Urine filtration membrane under a 4× objective, photographed by an automated digital microscope.
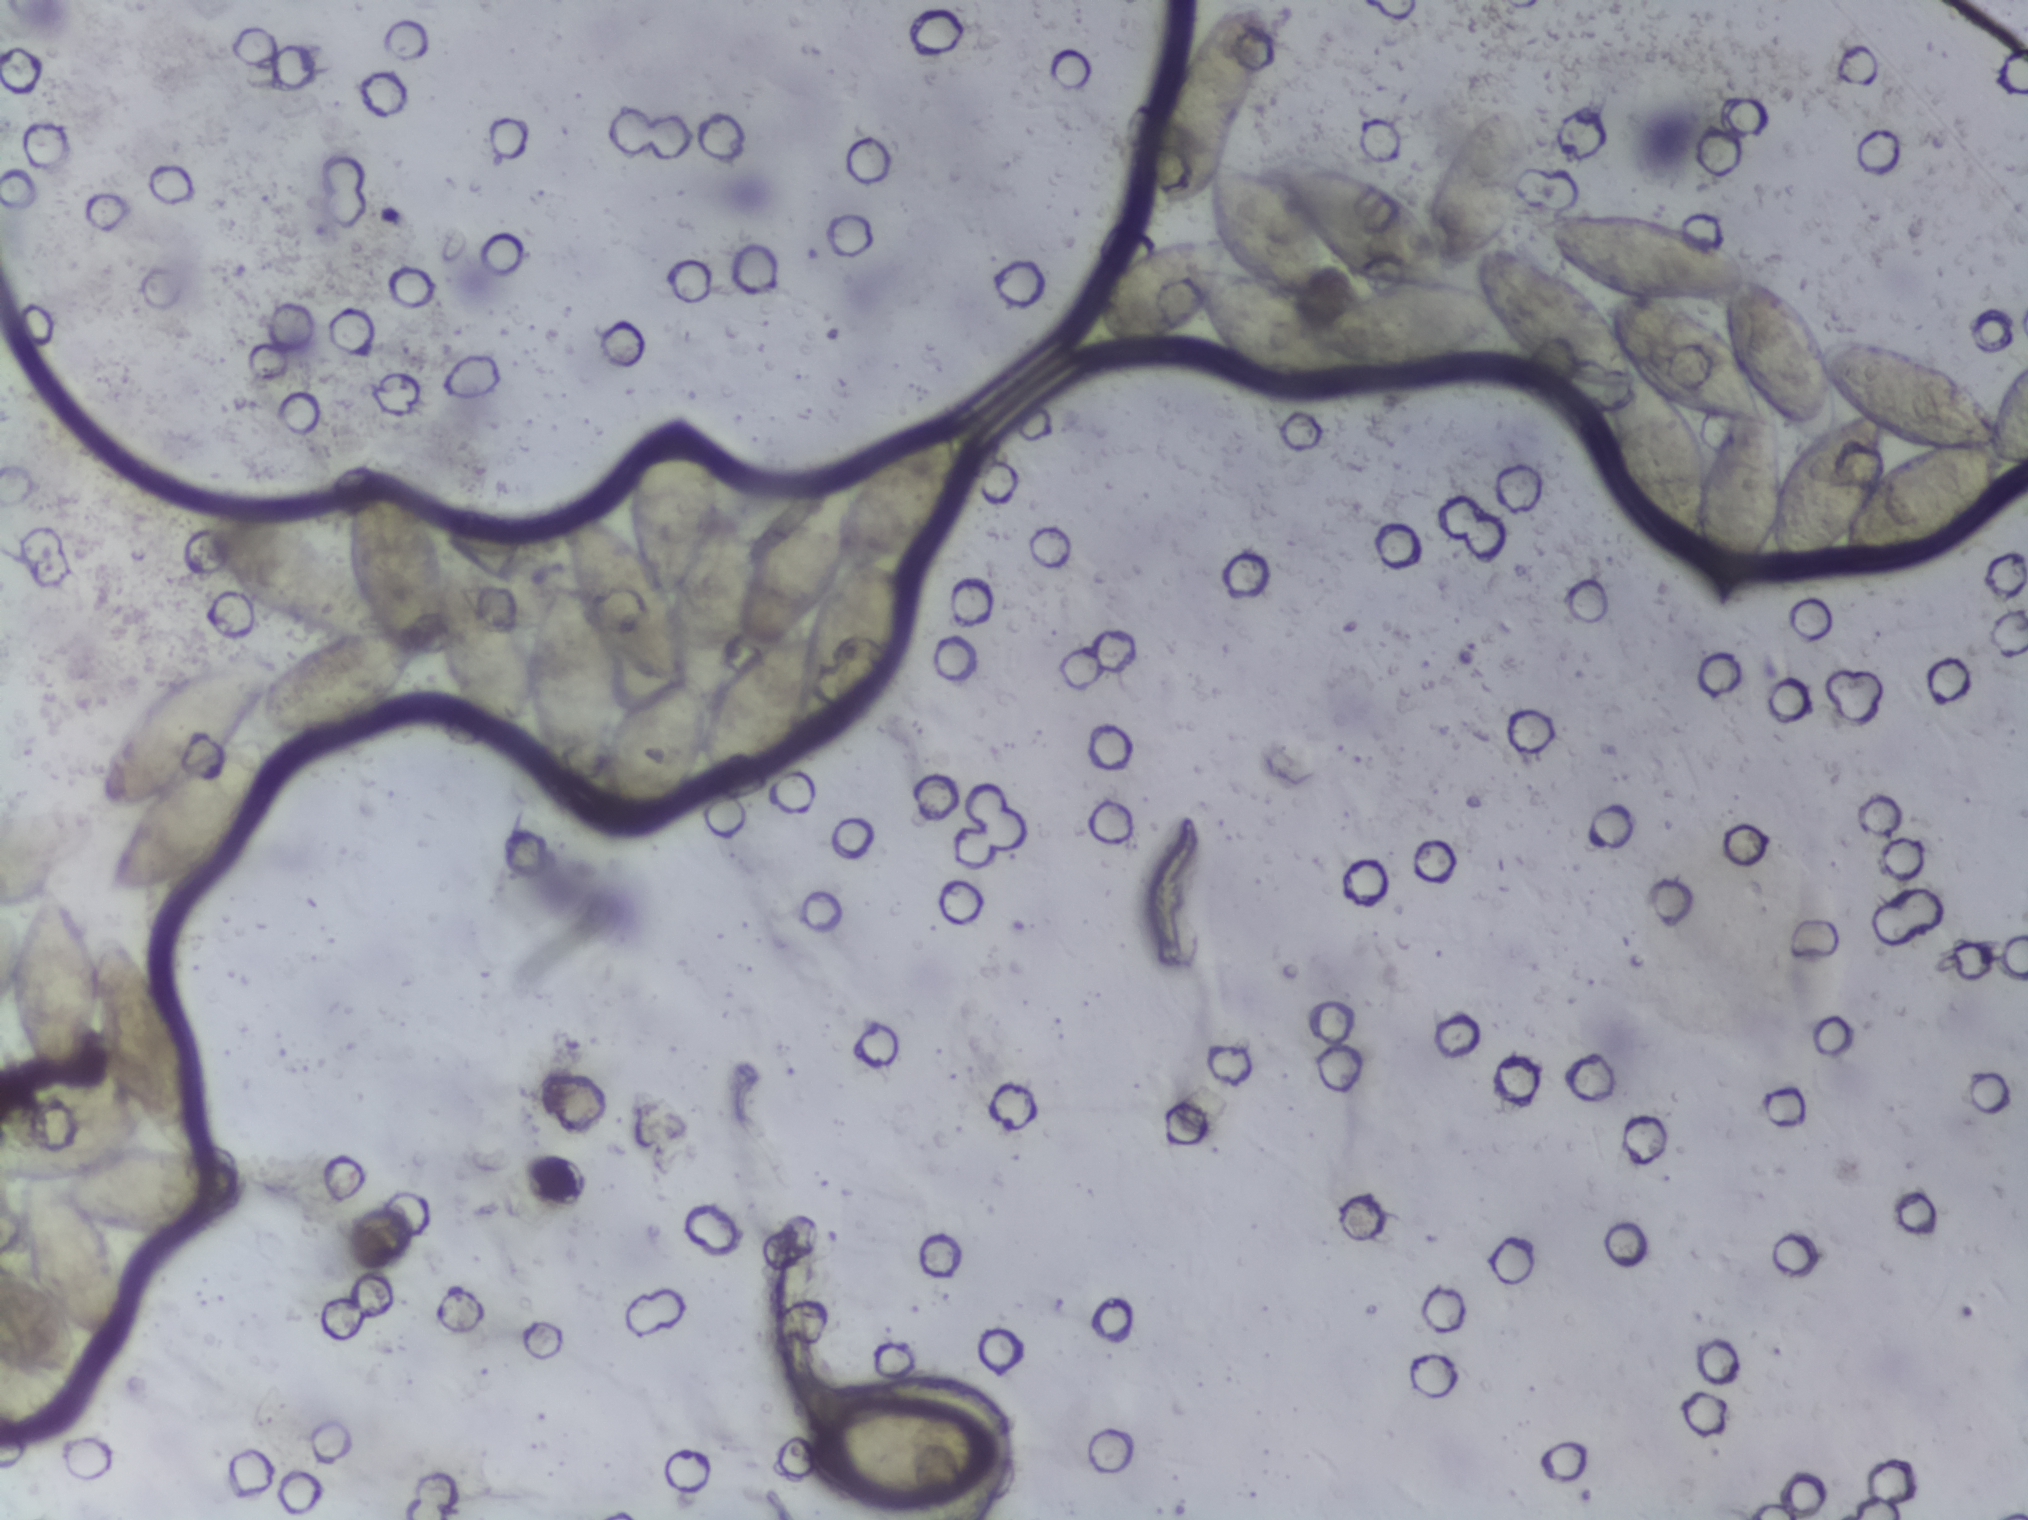
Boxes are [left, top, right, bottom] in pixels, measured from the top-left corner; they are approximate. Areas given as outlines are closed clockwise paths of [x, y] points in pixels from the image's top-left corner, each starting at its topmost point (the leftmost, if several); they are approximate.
Areas outlined as Schistosoma eggs, left to right:
1. outline [49, 881], [92, 933], [103, 923], [117, 928], [168, 976], [194, 1021], [196, 1083], [208, 1114], [208, 1138], [249, 1161], [261, 1184], [261, 1206], [228, 1232], [175, 1244], [118, 1242], [129, 1290], [129, 1340], [111, 1354], [92, 1354], [77, 1343], [83, 1395], [76, 1398], [74, 1429], [56, 1445], [19, 1445], [0, 1436], [0, 1262], [24, 1272], [0, 1217], [0, 1074], [32, 1058], [10, 1016], [8, 987], [22, 906], [34, 887], [50, 887] (a cluster of eggs; reaching the left edge of the frame)
2. outline [692, 410], [710, 422], [727, 512], [747, 484], [767, 471], [827, 471], [923, 423], [954, 418], [958, 425], [953, 540], [913, 589], [913, 619], [888, 680], [843, 735], [814, 754], [778, 758], [753, 782], [713, 803], [697, 797], [690, 785], [661, 832], [622, 843], [597, 829], [583, 792], [552, 786], [526, 730], [500, 735], [474, 727], [439, 677], [437, 660], [421, 659], [402, 693], [349, 729], [292, 741], [262, 737], [270, 754], [266, 801], [236, 847], [210, 869], [155, 888], [111, 881], [104, 857], [141, 802], [109, 806], [93, 797], [93, 761], [121, 715], [141, 702], [146, 687], [192, 664], [258, 657], [271, 673], [321, 638], [230, 598], [197, 563], [193, 515], [217, 502], [240, 502], [289, 520], [324, 551], [346, 558], [355, 498], [385, 471], [430, 512], [448, 573], [465, 574], [525, 620], [550, 573], [580, 587], [569, 553], [572, 516], [591, 506], [628, 531], [640, 446], [654, 429] (a cluster of eggs)
3. box [795, 1395, 992, 1501]
4. outline [1250, 0], [1271, 12], [1272, 37], [1260, 52], [1249, 94], [1249, 140], [1233, 168], [1279, 177], [1277, 160], [1286, 154], [1353, 159], [1384, 169], [1424, 203], [1441, 156], [1488, 114], [1513, 106], [1524, 116], [1527, 135], [1525, 193], [1507, 237], [1513, 243], [1570, 274], [1542, 246], [1529, 216], [1557, 206], [1647, 211], [1735, 239], [1749, 261], [1787, 277], [1814, 308], [1825, 336], [1872, 333], [1902, 343], [1983, 381], [1997, 401], [2027, 356], [2027, 459], [2015, 458], [1989, 512], [1931, 557], [1864, 581], [1846, 581], [1836, 565], [1803, 584], [1773, 583], [1762, 557], [1745, 579], [1737, 618], [1728, 621], [1704, 605], [1688, 563], [1658, 547], [1633, 522], [1606, 470], [1600, 417], [1548, 385], [1490, 326], [1421, 370], [1336, 369], [1325, 389], [1306, 395], [1247, 374], [1223, 352], [1201, 316], [1170, 338], [1111, 340], [1101, 330], [1100, 297], [1127, 253], [1162, 238], [1220, 232], [1210, 196], [1188, 211], [1168, 208], [1151, 145], [1170, 109], [1166, 98], [1175, 78], [1210, 22], [1228, 5] (a cluster of eggs; reaching the top and right edges of the frame)
The marked pixels themselves, not the box and the outlines around them, cover about 17% of the image. Eggs that touch can end up inside the same outlined area.